Photomicrograph of a urine filtration membrane, 4× objective.
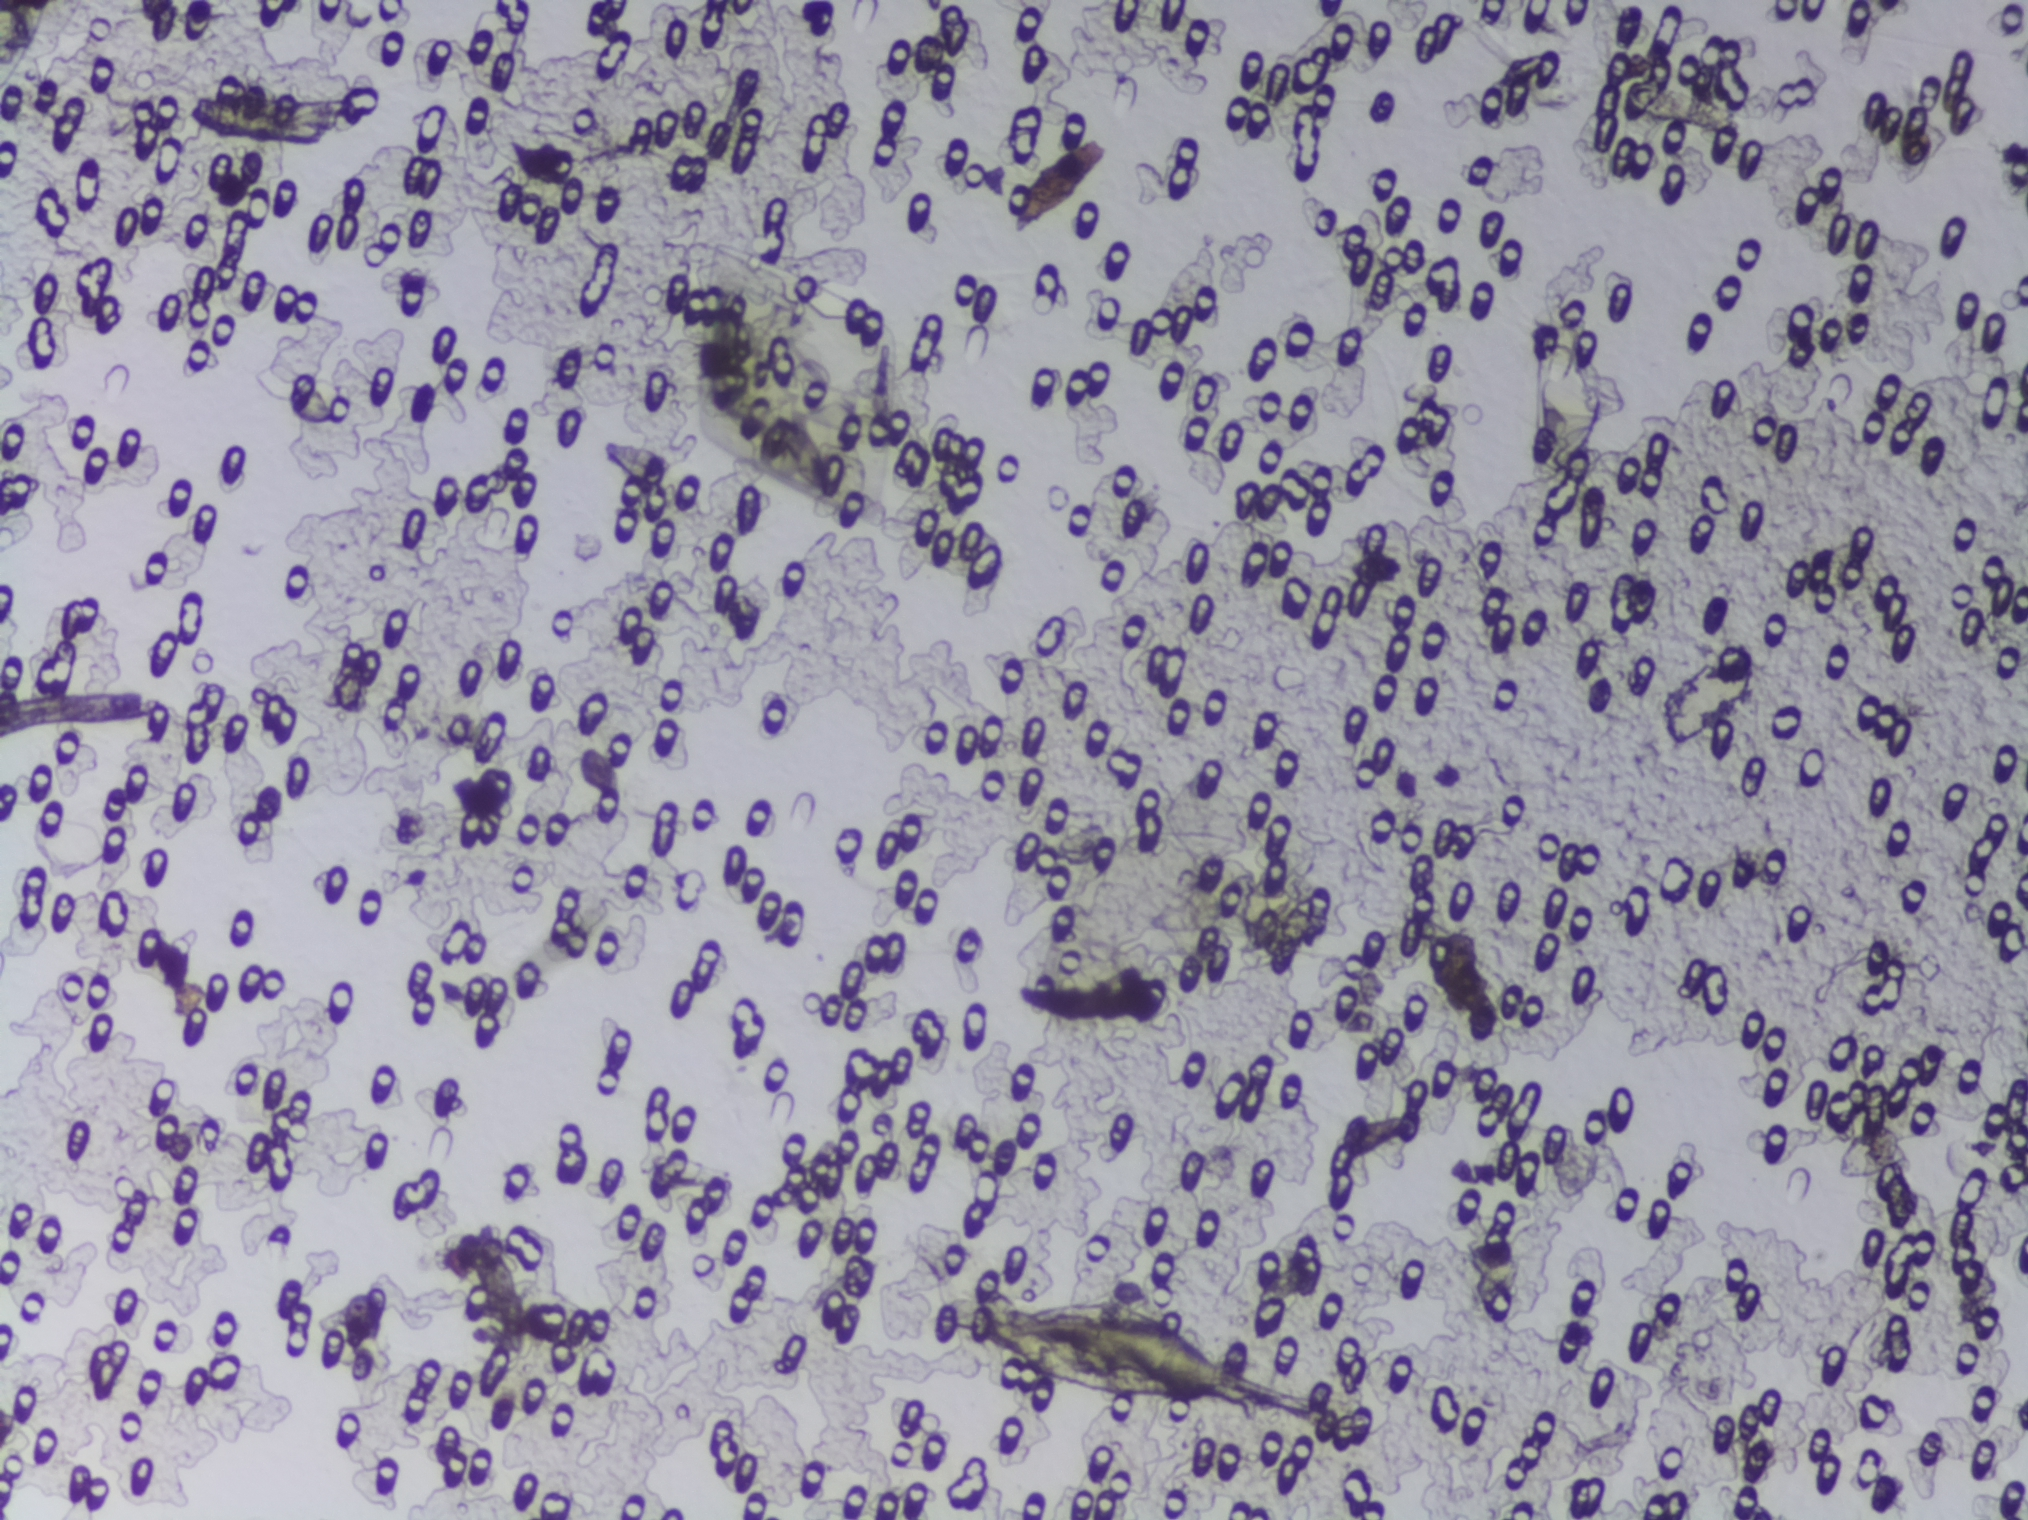
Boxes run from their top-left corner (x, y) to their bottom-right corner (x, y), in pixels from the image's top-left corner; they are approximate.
Schistosoma eggs are outlined in one area of this image: (961, 1289) to (1262, 1410). Marked pixels, not the box around them: about 0.8% of the image. An outlined area can hold more than one egg.